Photograph from an automated digital microscope: urine filter membrane, 4× objective.
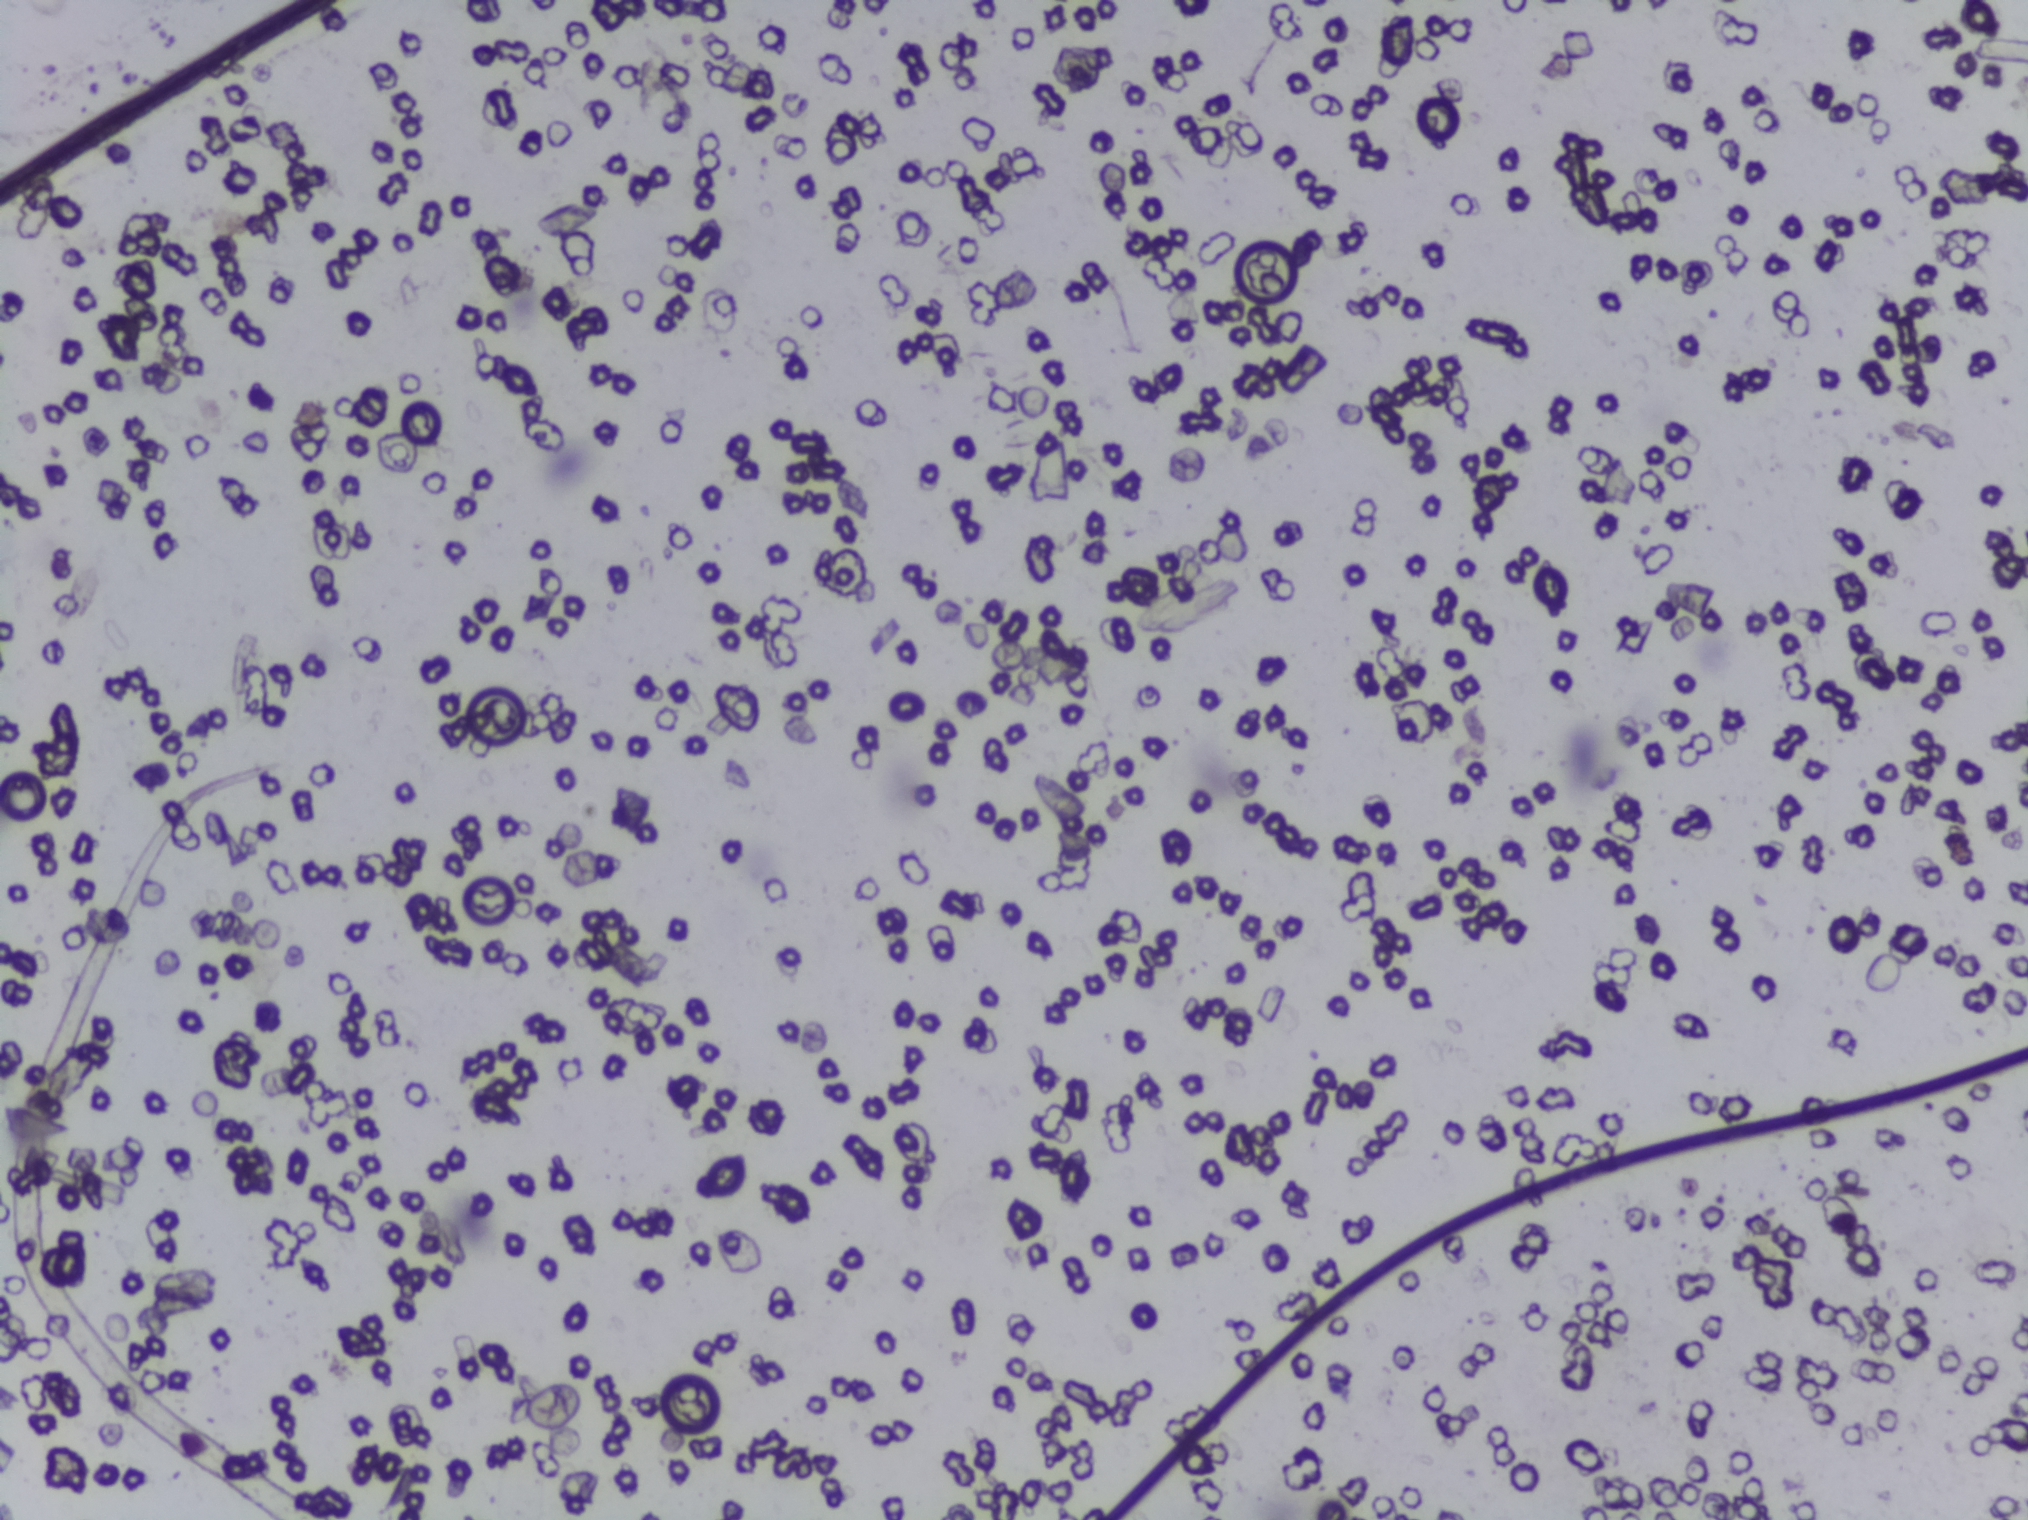
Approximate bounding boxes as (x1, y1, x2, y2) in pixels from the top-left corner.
No Schistosoma egg is outlined in this image's expert annotation.